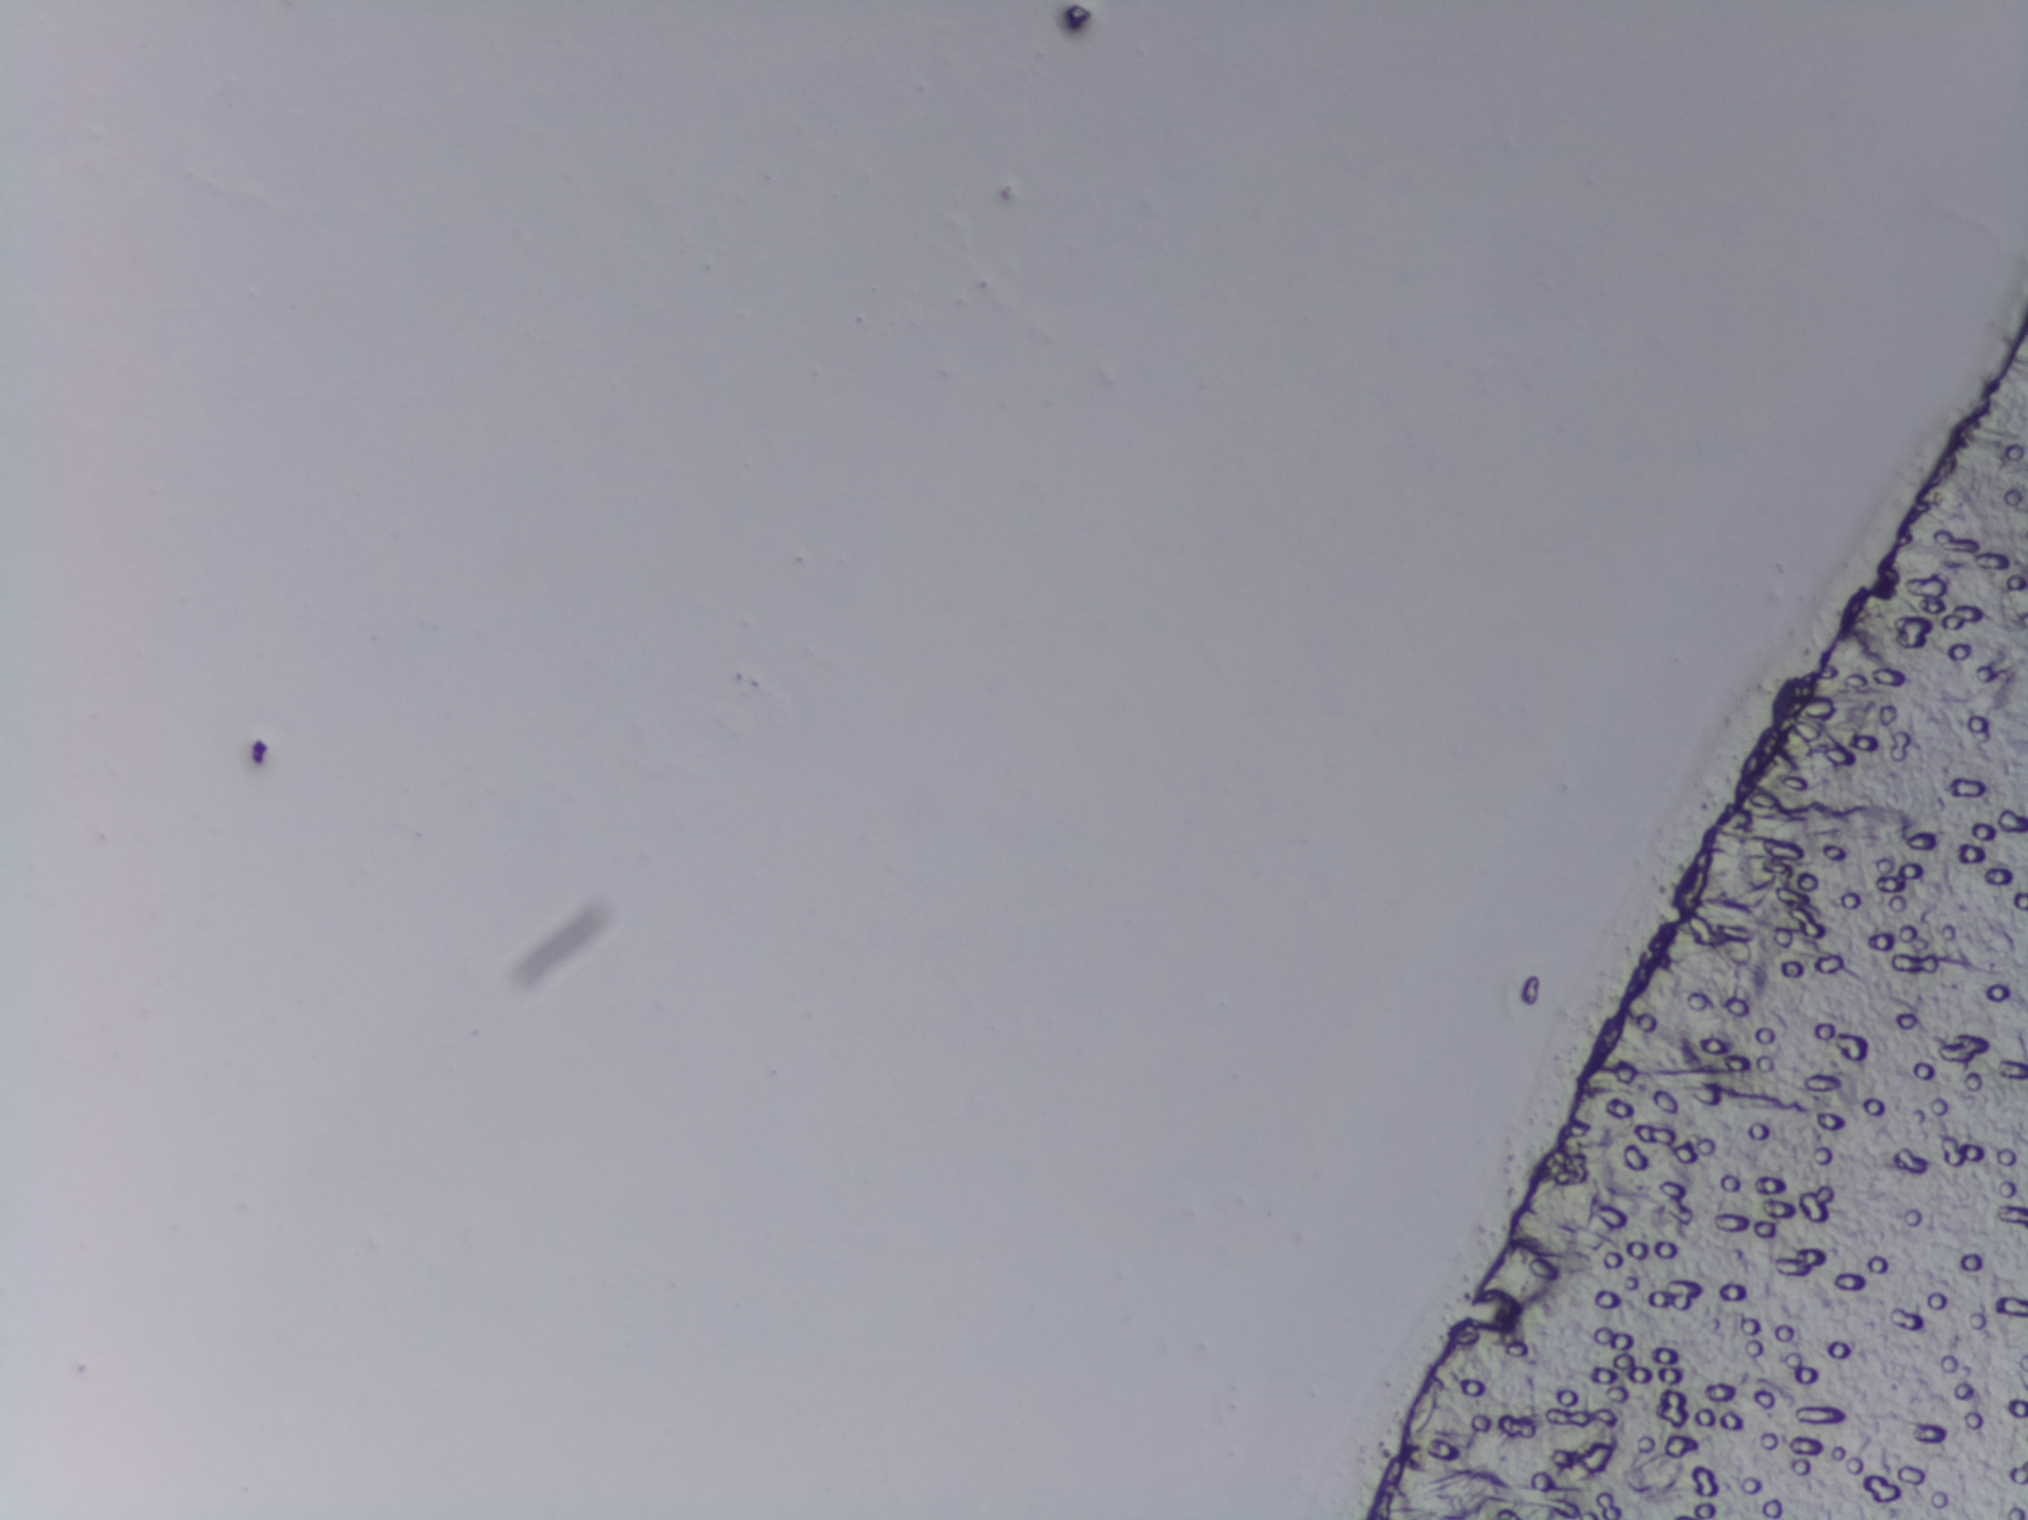
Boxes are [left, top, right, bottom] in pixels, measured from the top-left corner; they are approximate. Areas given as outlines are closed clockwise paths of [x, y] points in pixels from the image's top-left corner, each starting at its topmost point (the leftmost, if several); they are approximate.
The expert annotation marks no Schistosoma egg in this field of view.
Photograph from an automated digital microscope: urine filter membrane, 4× objective. The image covers about 1.5 × 1.1 mm of the membrane.